One field of view of a urine filter membrane, 4× objective, 2028 × 1520 pixels.
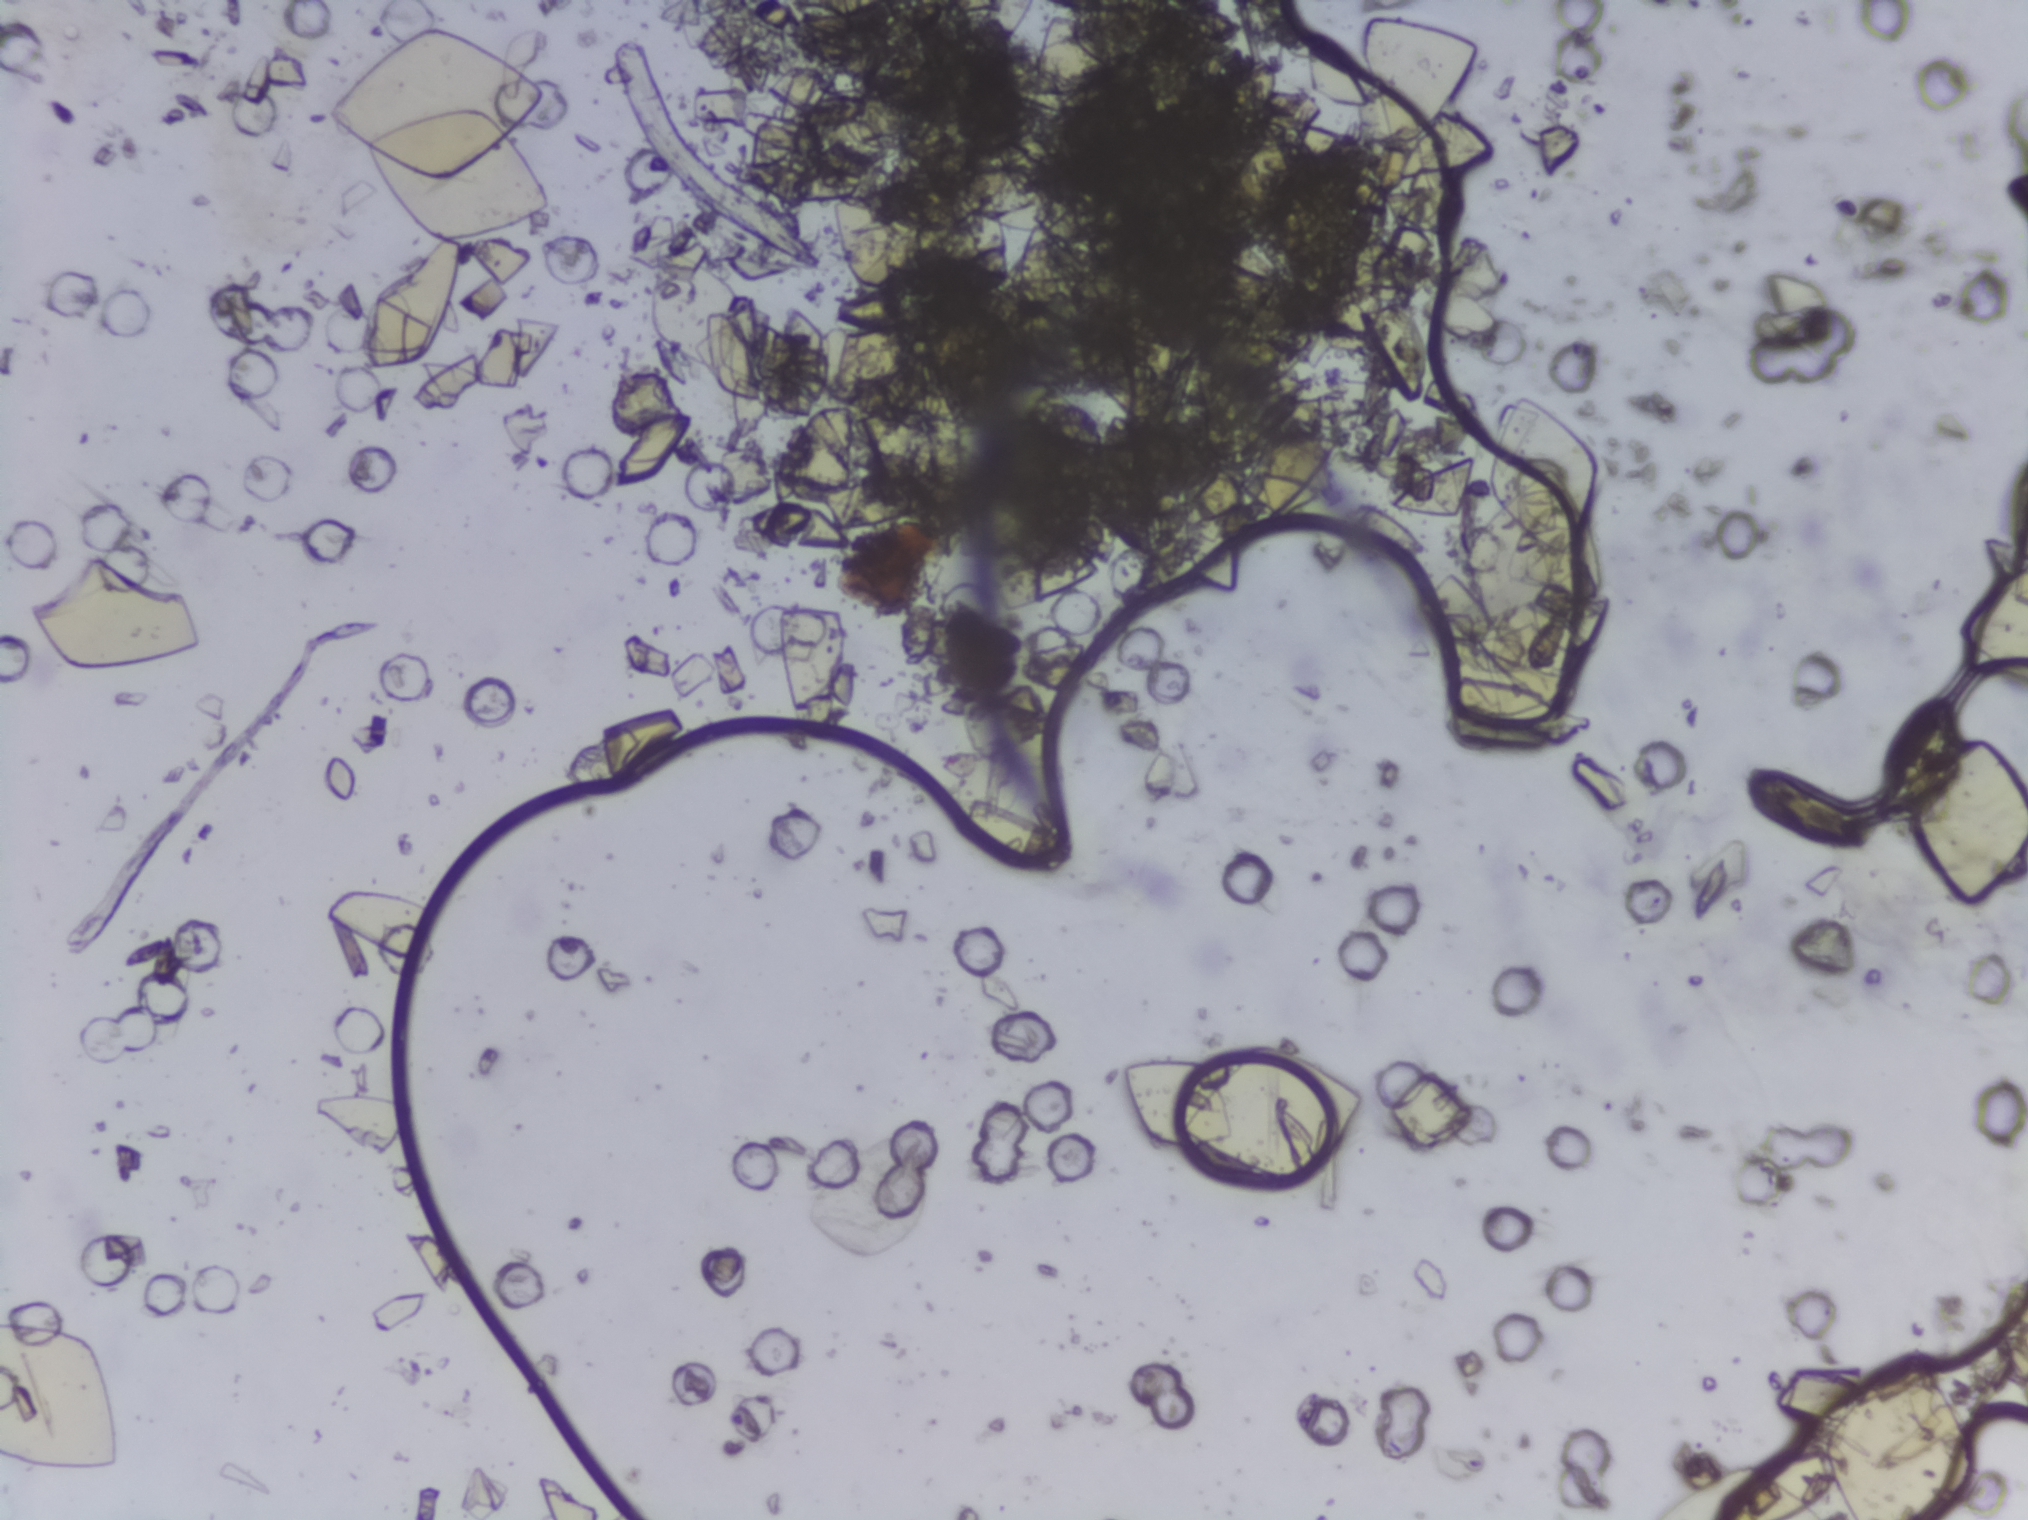
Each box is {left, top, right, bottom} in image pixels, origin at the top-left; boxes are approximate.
No area of this image was outlined as a Schistosoma egg.